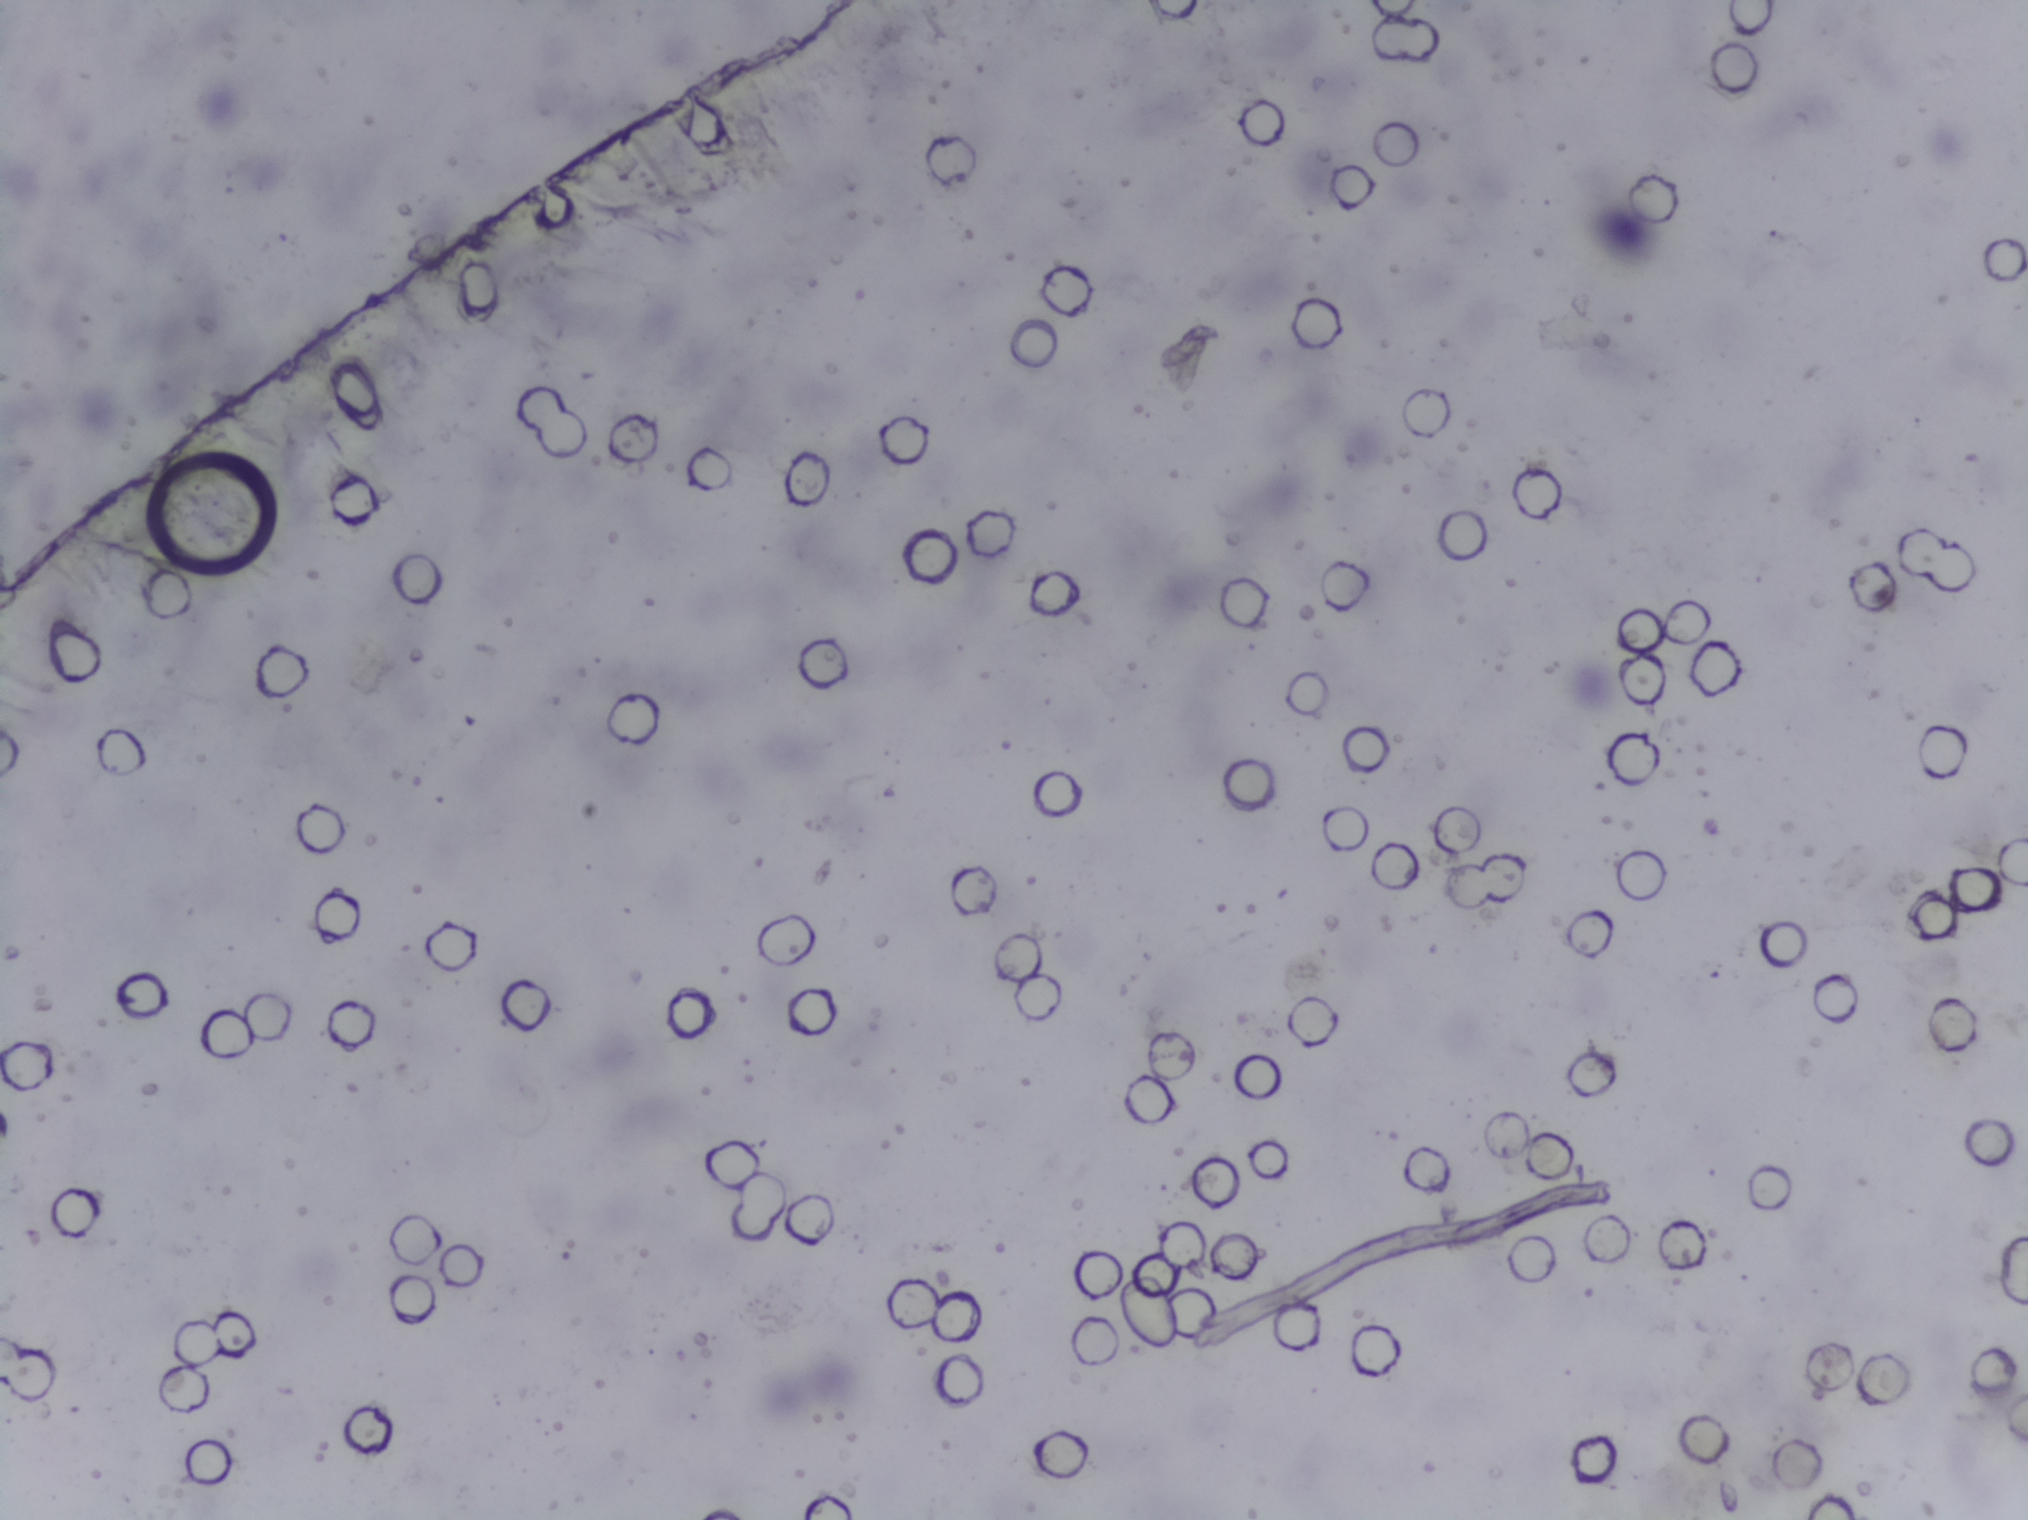
Urine filter membrane photographed through a 4× microscope objective.
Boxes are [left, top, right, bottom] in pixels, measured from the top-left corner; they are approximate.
The expert annotation outlines no Schistosoma egg in this image.